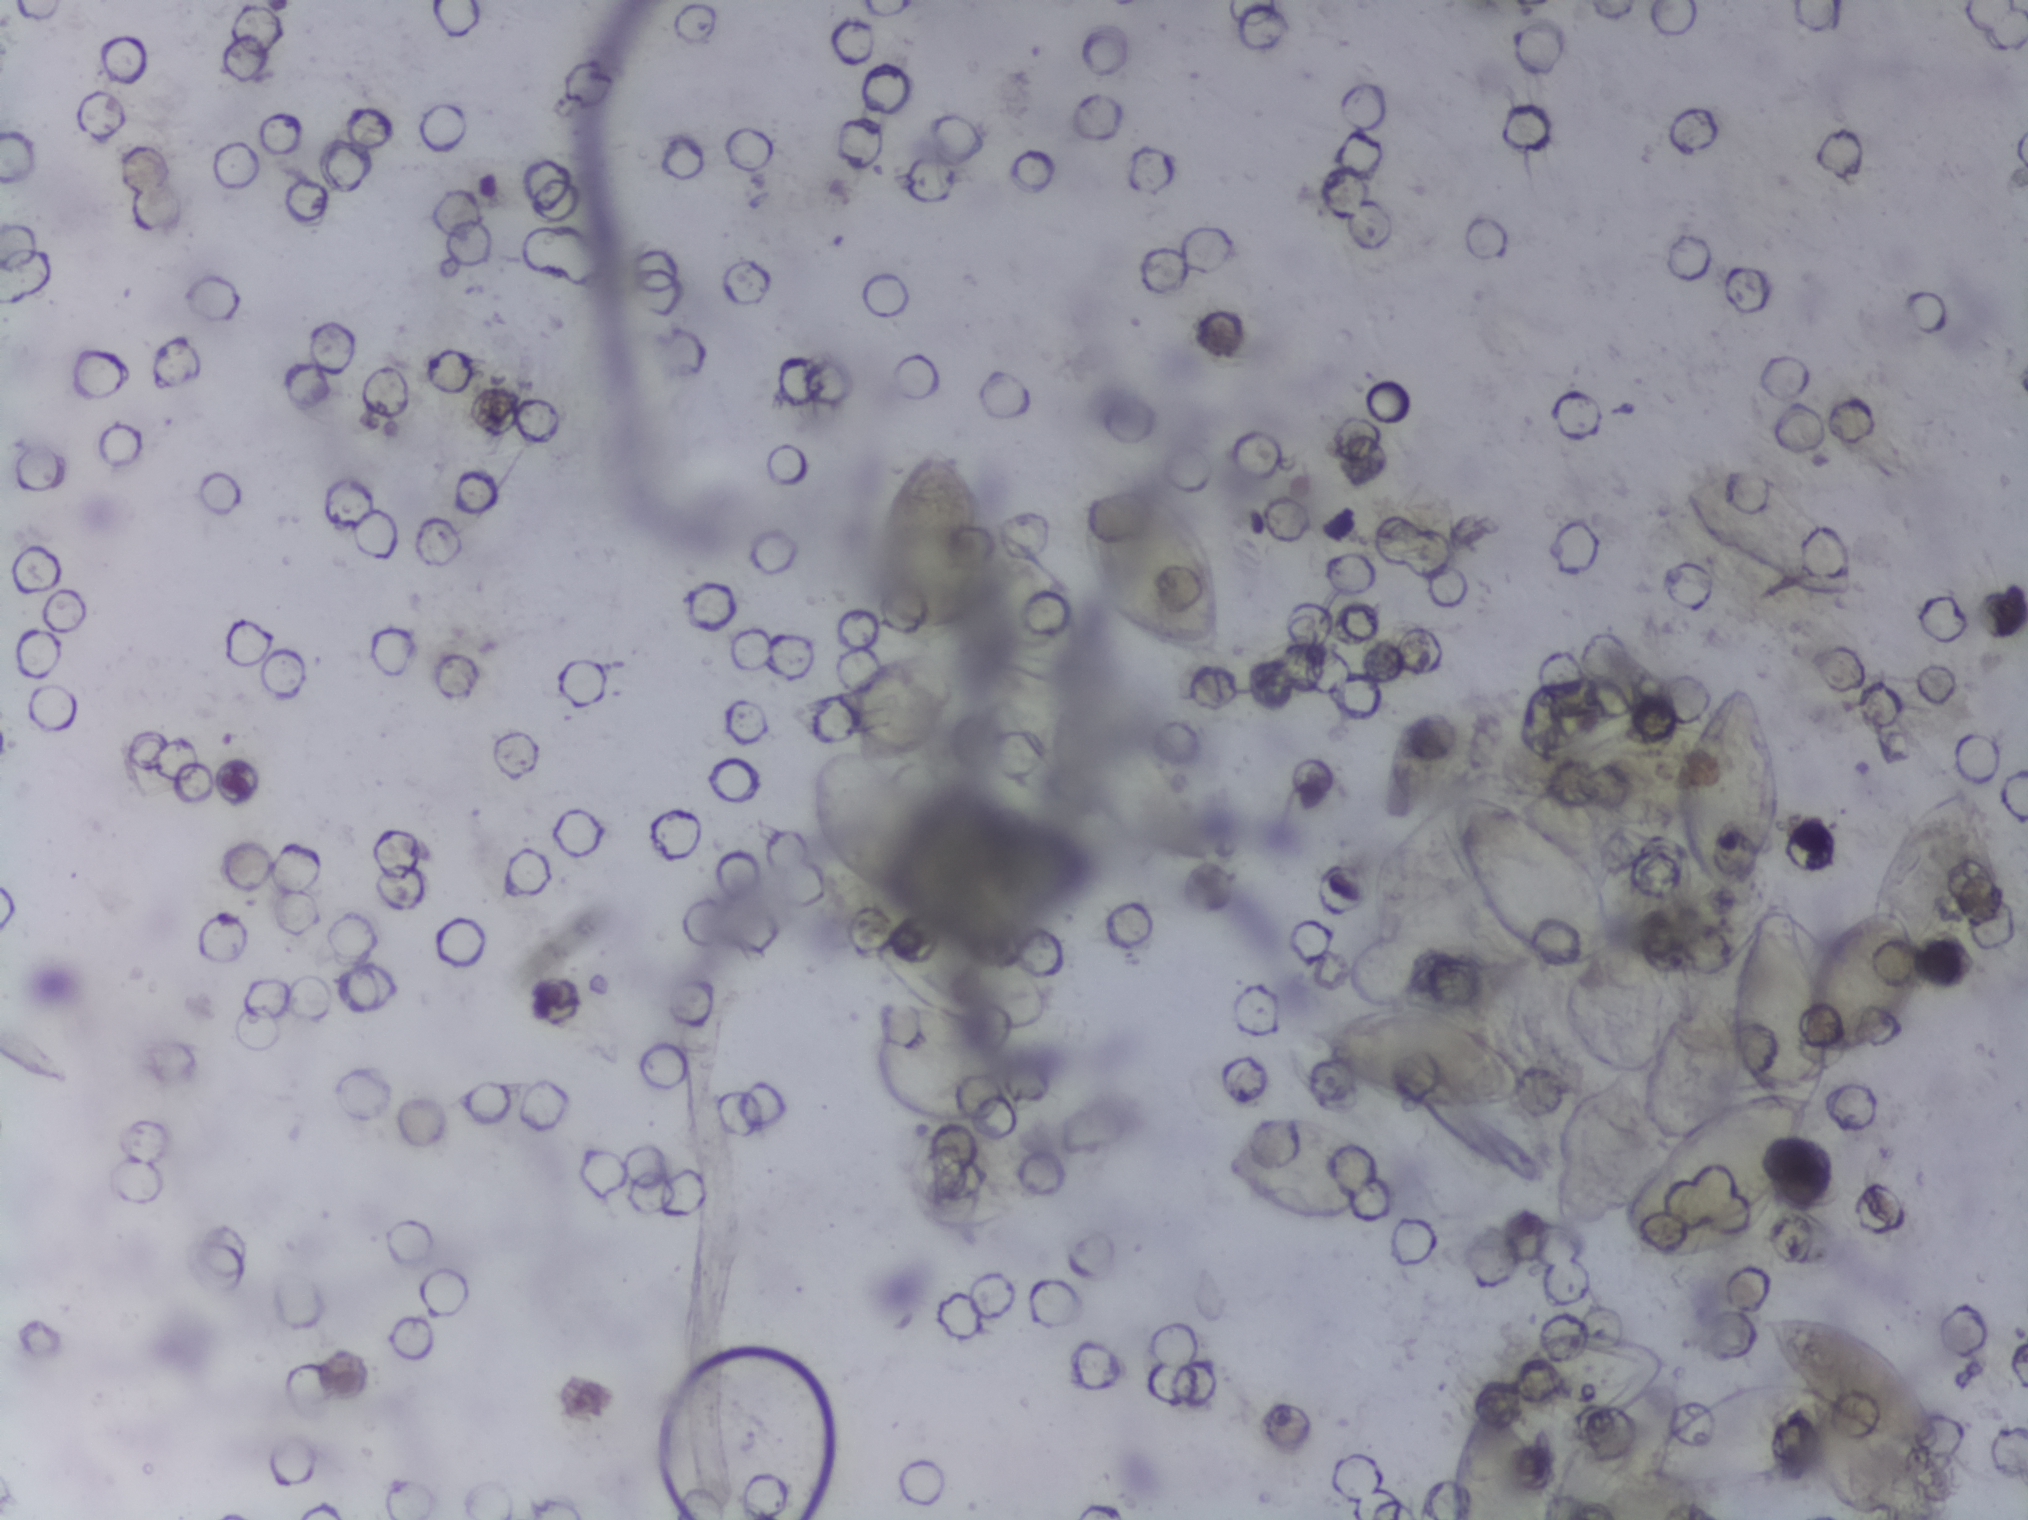
Urine filter membrane photographed through a 4× microscope objective. The image covers about 1.5 × 1.1 mm of the membrane.
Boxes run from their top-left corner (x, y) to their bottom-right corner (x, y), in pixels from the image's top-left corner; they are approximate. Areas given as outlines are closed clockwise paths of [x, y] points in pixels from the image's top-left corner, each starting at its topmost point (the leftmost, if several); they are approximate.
Findings: ten areas outlined as Schistosoma eggs. Locations, left to right: box (808, 653) to (953, 893); box (861, 903) to (1055, 1135); box (872, 435) to (993, 649); box (1075, 484) to (1223, 657); box (1220, 1112) to (1388, 1229); box (1302, 1005) to (1525, 1116); box (1448, 793) to (1623, 970); outline [1784, 1312], [1822, 1313], [1881, 1338], [1905, 1363], [1935, 1414], [1941, 1452], [1920, 1457], [1888, 1448], [1840, 1421], [1836, 1436], [1798, 1478], [1766, 1492], [1697, 1495], [1660, 1480], [1629, 1519], [1454, 1517], [1451, 1494], [1471, 1423], [1491, 1388], [1529, 1349], [1559, 1331], [1607, 1329], [1639, 1337], [1668, 1357], [1661, 1380], [1678, 1384], [1682, 1418], [1744, 1382], [1791, 1378], [1767, 1350], [1757, 1321], [1759, 1315] (eggs clustered together; reaching the bottom edge of the frame); outline [1959, 786], [1981, 797], [1992, 831], [1990, 898], [1969, 949], [1926, 978], [1918, 1014], [1892, 1044], [1871, 1054], [1833, 1057], [1813, 1112], [1813, 1147], [1780, 1213], [1759, 1234], [1697, 1267], [1655, 1267], [1637, 1256], [1620, 1238], [1616, 1209], [1636, 1176], [1695, 1116], [1754, 1091], [1736, 1066], [1731, 1027], [1730, 991], [1748, 930], [1769, 901], [1796, 915], [1818, 951], [1862, 910], [1875, 867], [1909, 816] (eggs clustered together); box (1669, 681) to (1781, 908). A single outlined area may contain several eggs. Any one outlined egg may, rarely, be S. mansoni rather than S. haematobium.